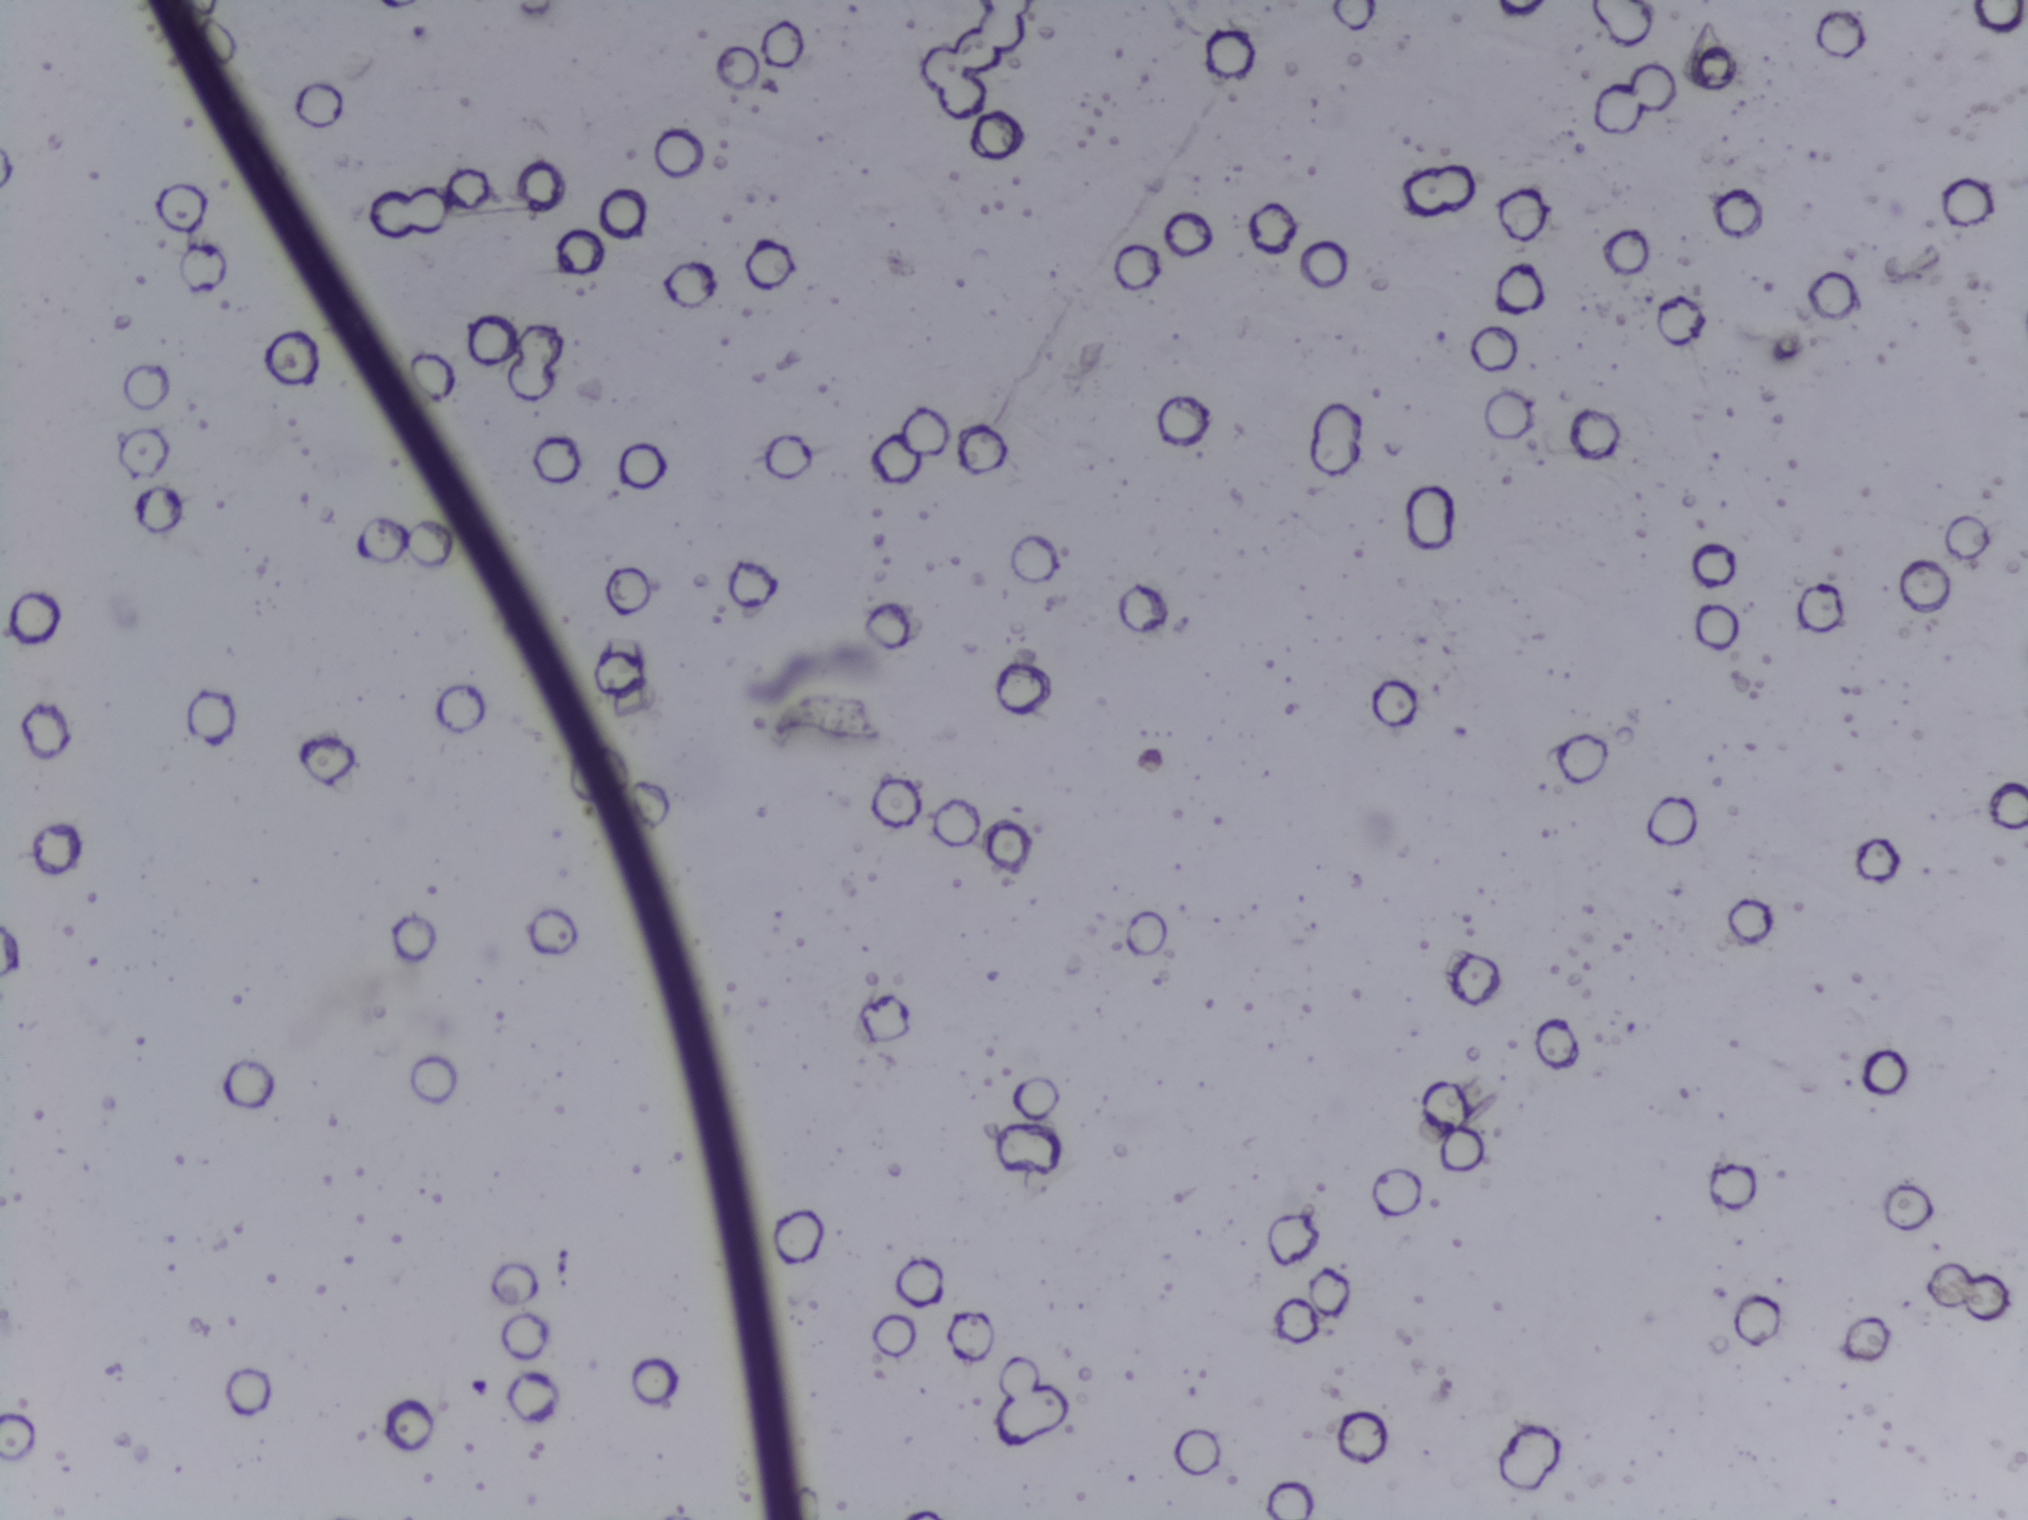
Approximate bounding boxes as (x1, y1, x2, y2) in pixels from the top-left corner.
The expert annotation marks no Schistosoma egg in this field of view.
Urine filtration membrane under a 4× objective, photographed by an automated digital microscope.